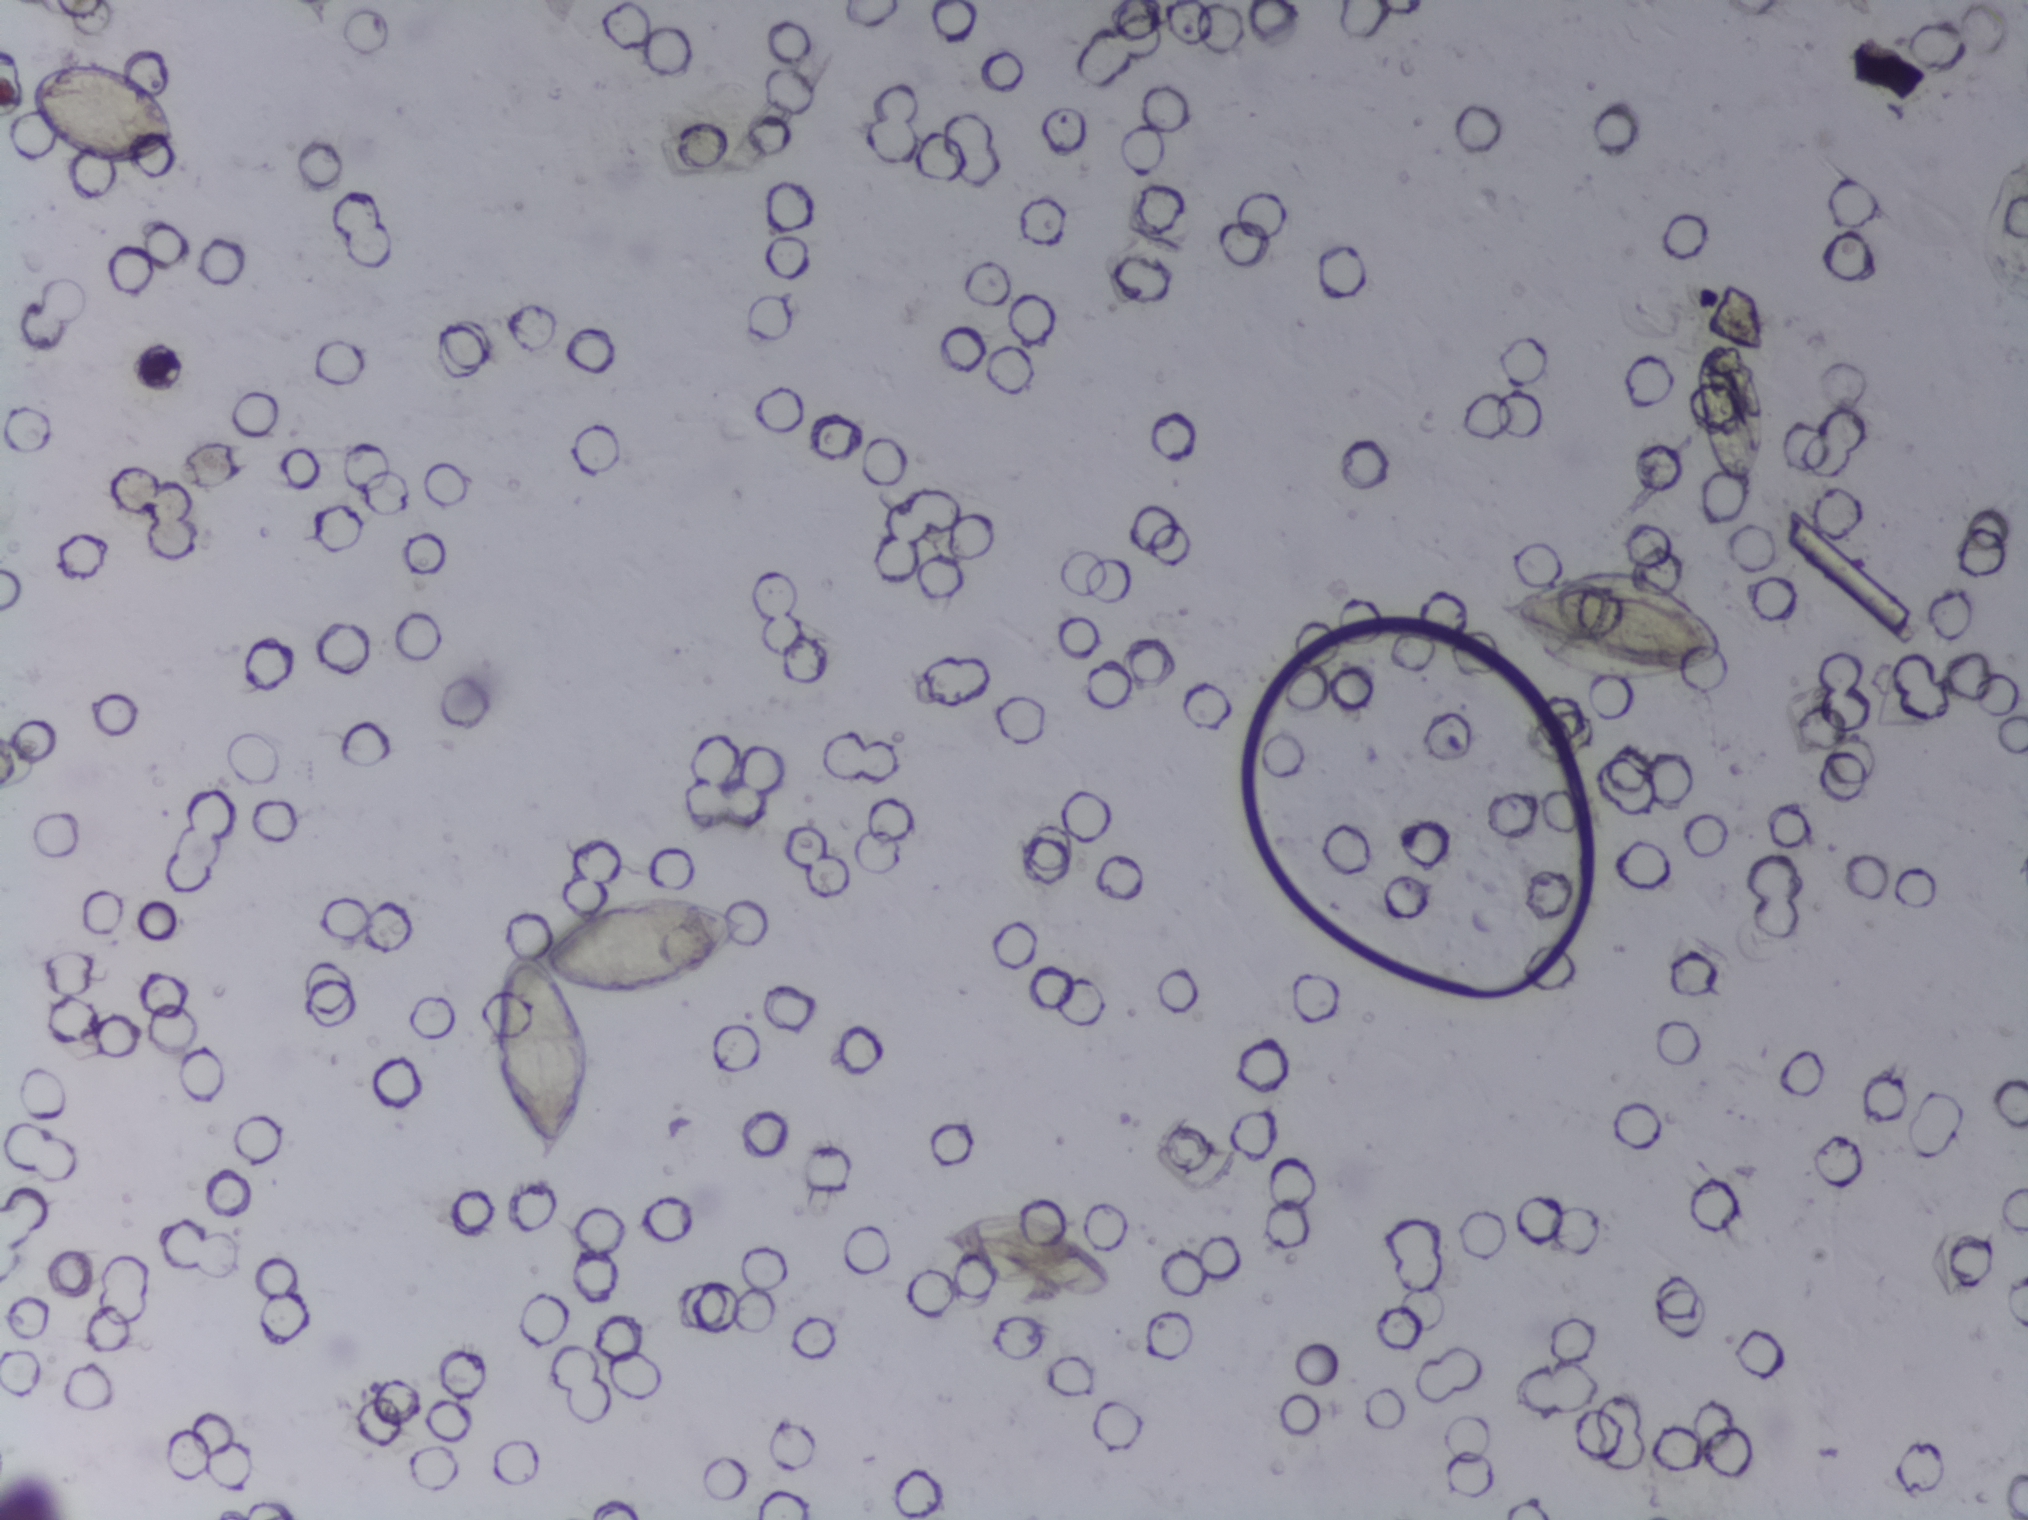
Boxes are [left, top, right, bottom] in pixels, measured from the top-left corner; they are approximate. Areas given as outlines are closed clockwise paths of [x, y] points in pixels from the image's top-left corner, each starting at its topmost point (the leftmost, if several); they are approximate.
Areas outlined as Schistosoma eggs, left to right:
1. box [28, 61, 176, 165]
2. outline [647, 888], [704, 894], [749, 913], [752, 927], [709, 970], [682, 986], [643, 996], [570, 993], [589, 1044], [584, 1112], [557, 1162], [535, 1165], [512, 1115], [495, 1051], [508, 950], [541, 946], [577, 906]
3. box [932, 1208, 1113, 1304]
4. box [1490, 565, 1724, 690]
5. box [1689, 339, 1768, 495]
Eggs that touch can end up inside the same outlined area.
Photomicrograph of a urine filtration membrane, 4× objective.